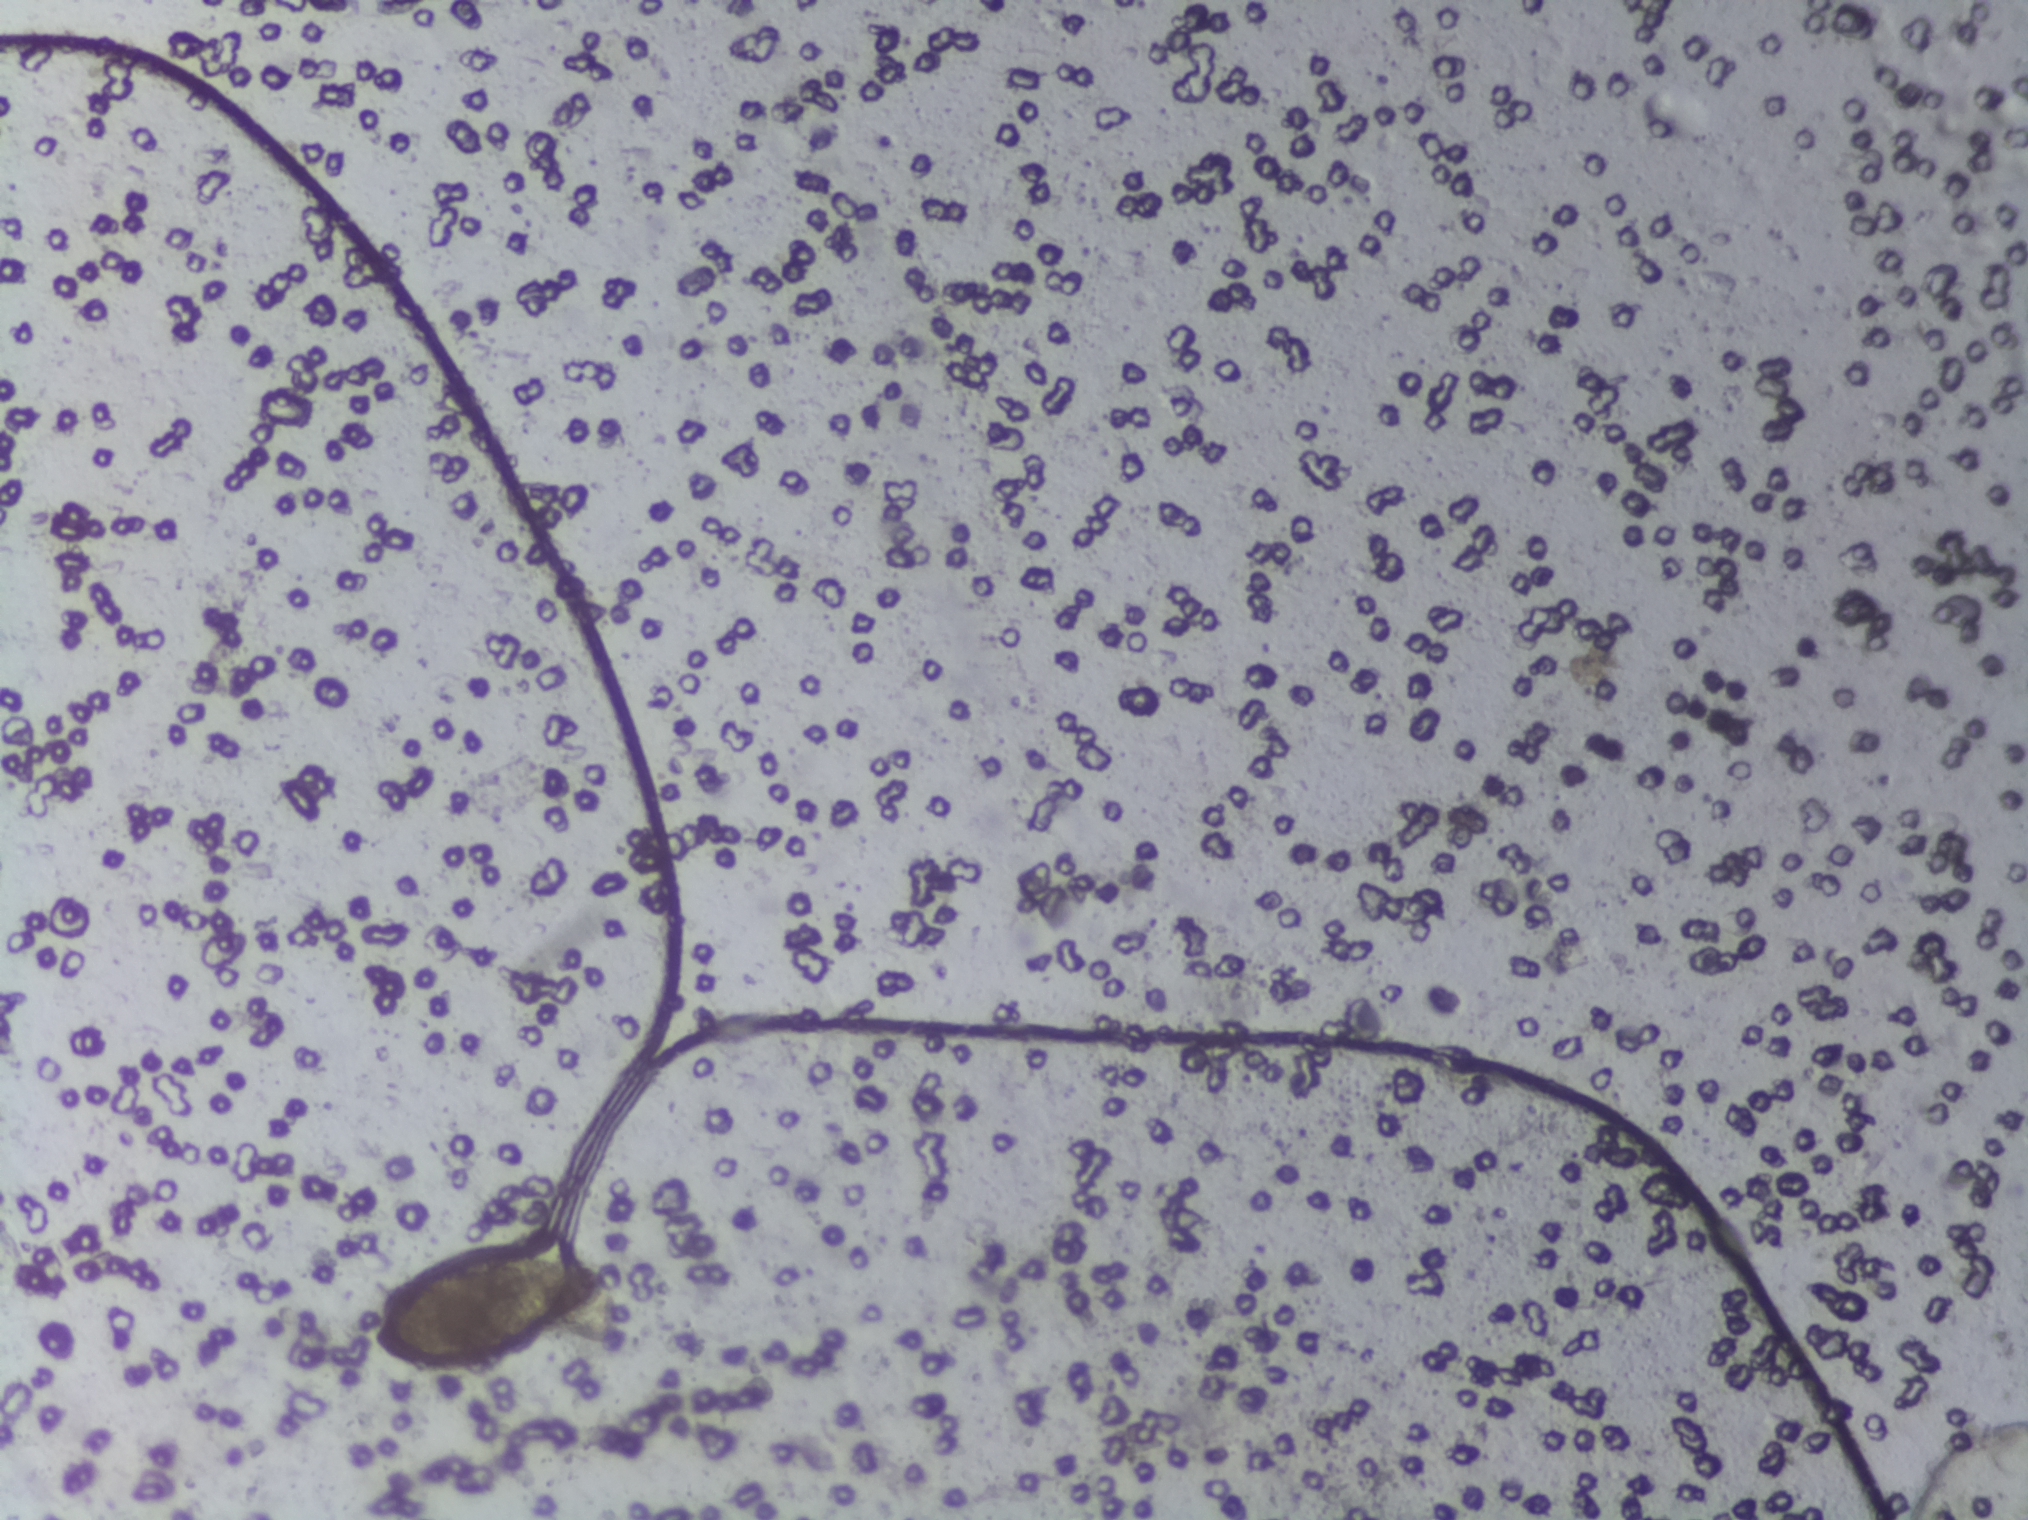
One field of view of a urine filter membrane, 4× objective, 2028 × 1520 pixels.
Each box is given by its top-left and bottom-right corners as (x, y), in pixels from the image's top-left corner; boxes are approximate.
Findings: one area outlined as Schistosoma eggs. Location: top-left (371, 1247), bottom-right (606, 1372). A single outlined area may contain several eggs. Any one outlined egg may, rarely, be S. mansoni rather than S. haematobium.